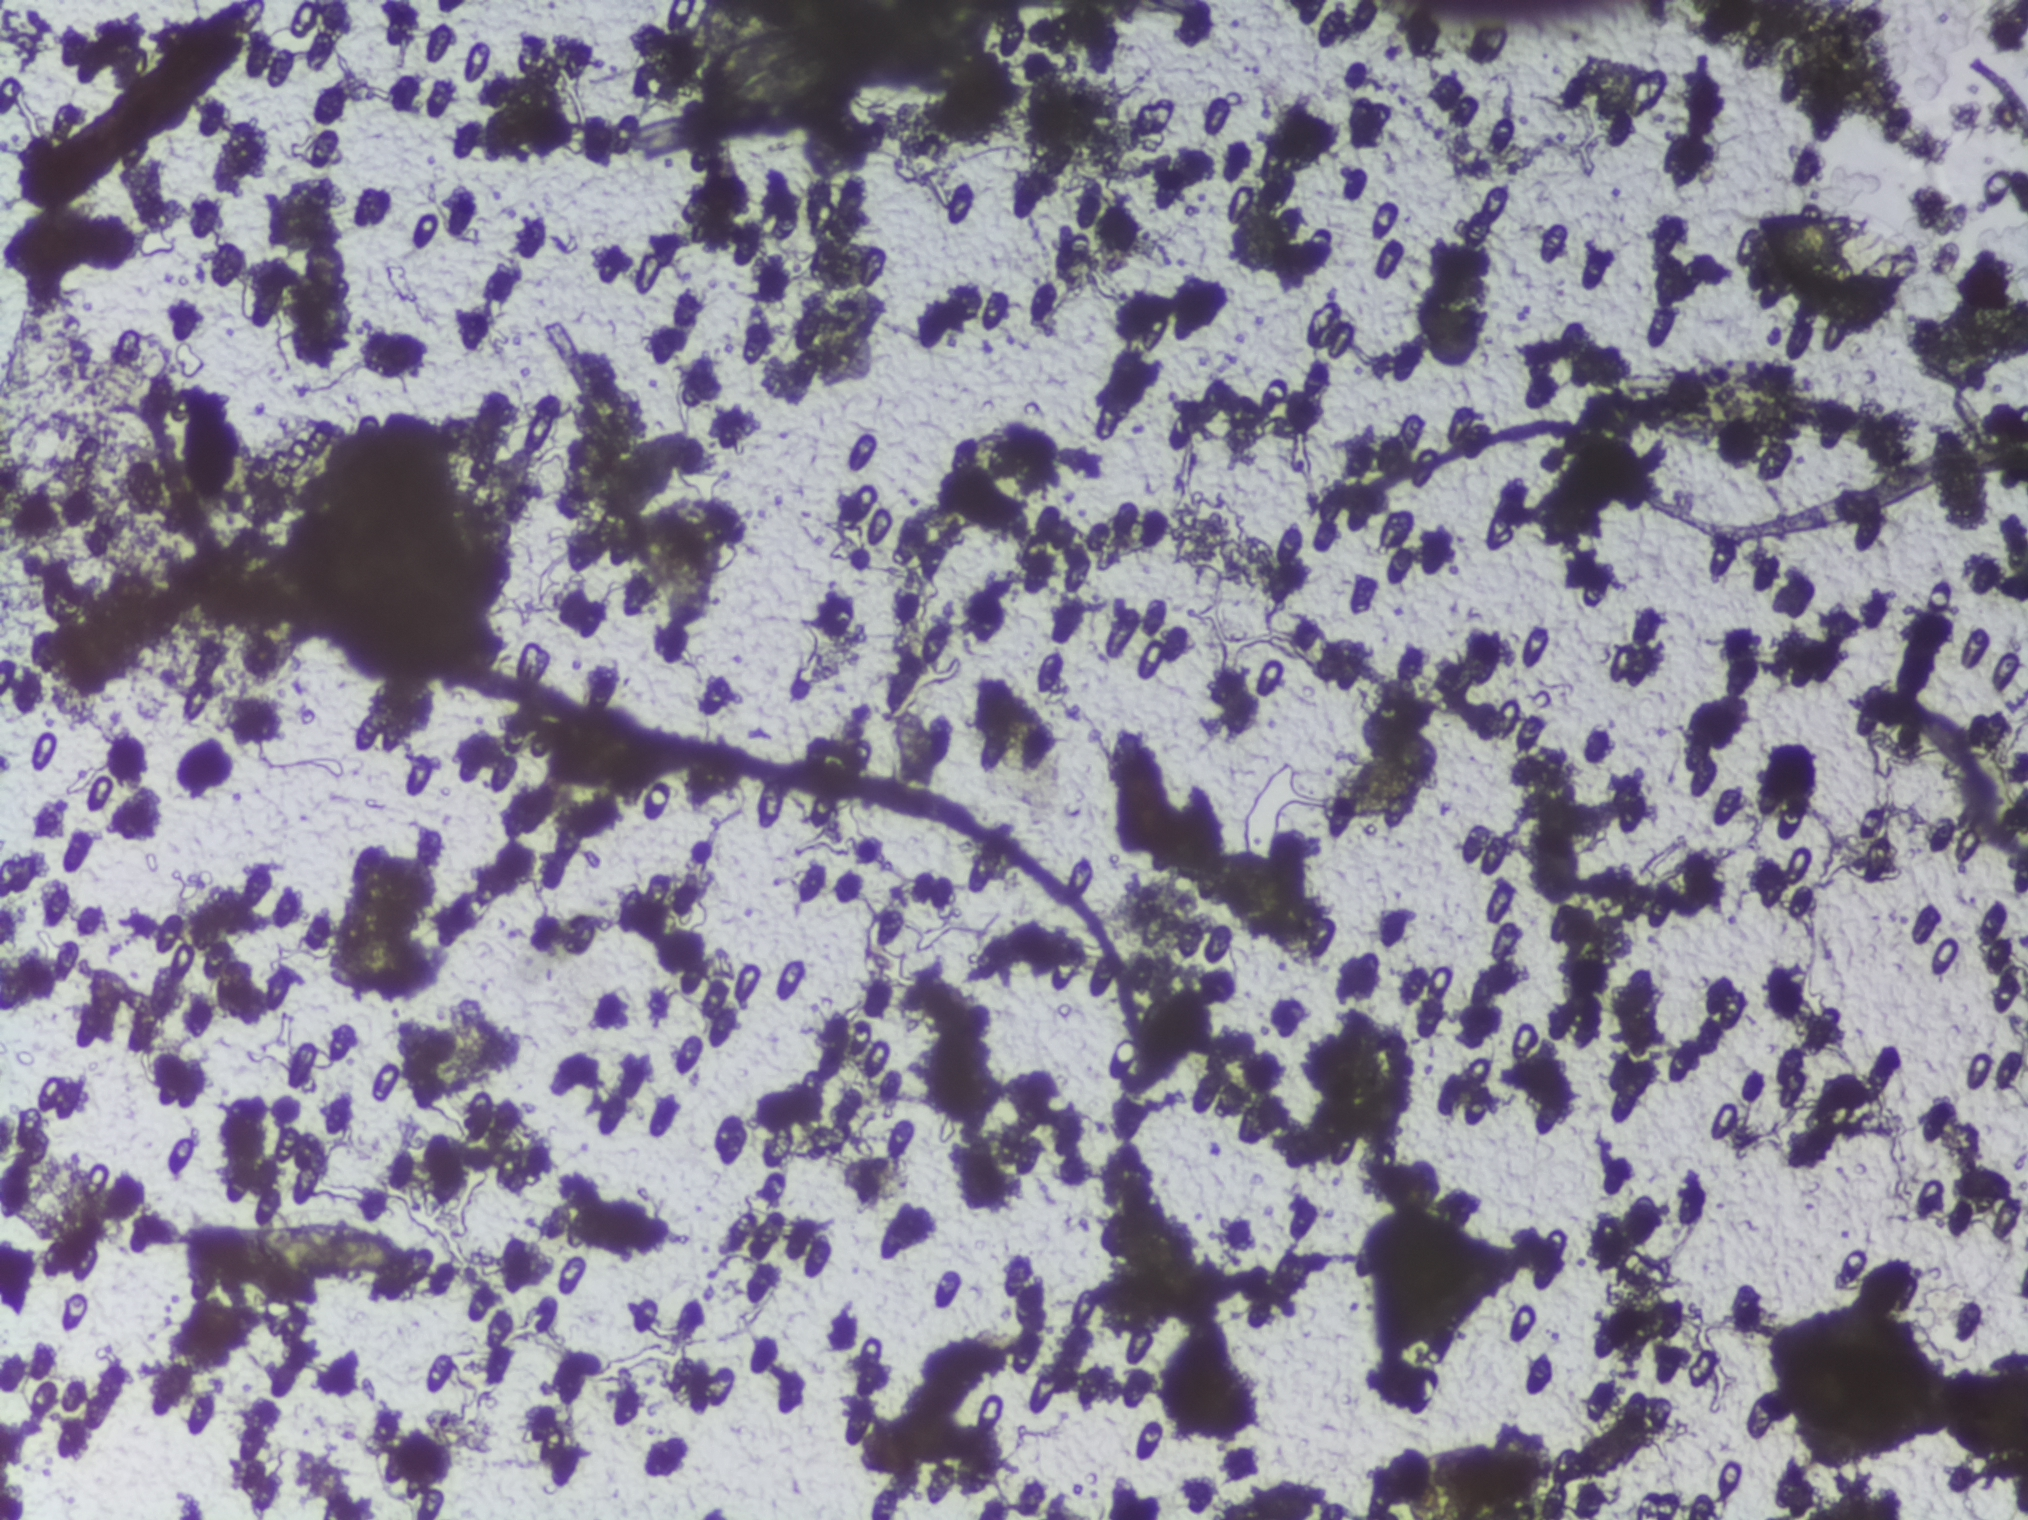
Photograph from an automated digital microscope: urine filter membrane, 4× objective.
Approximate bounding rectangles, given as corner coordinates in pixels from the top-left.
The expert annotation outlines Schistosoma eggs at (x1=1755, y1=212, x2=1918, y2=288). A single outlined area may contain several eggs.